One field of view of a urine filter membrane, 4× objective, 2028 × 1520 pixels.
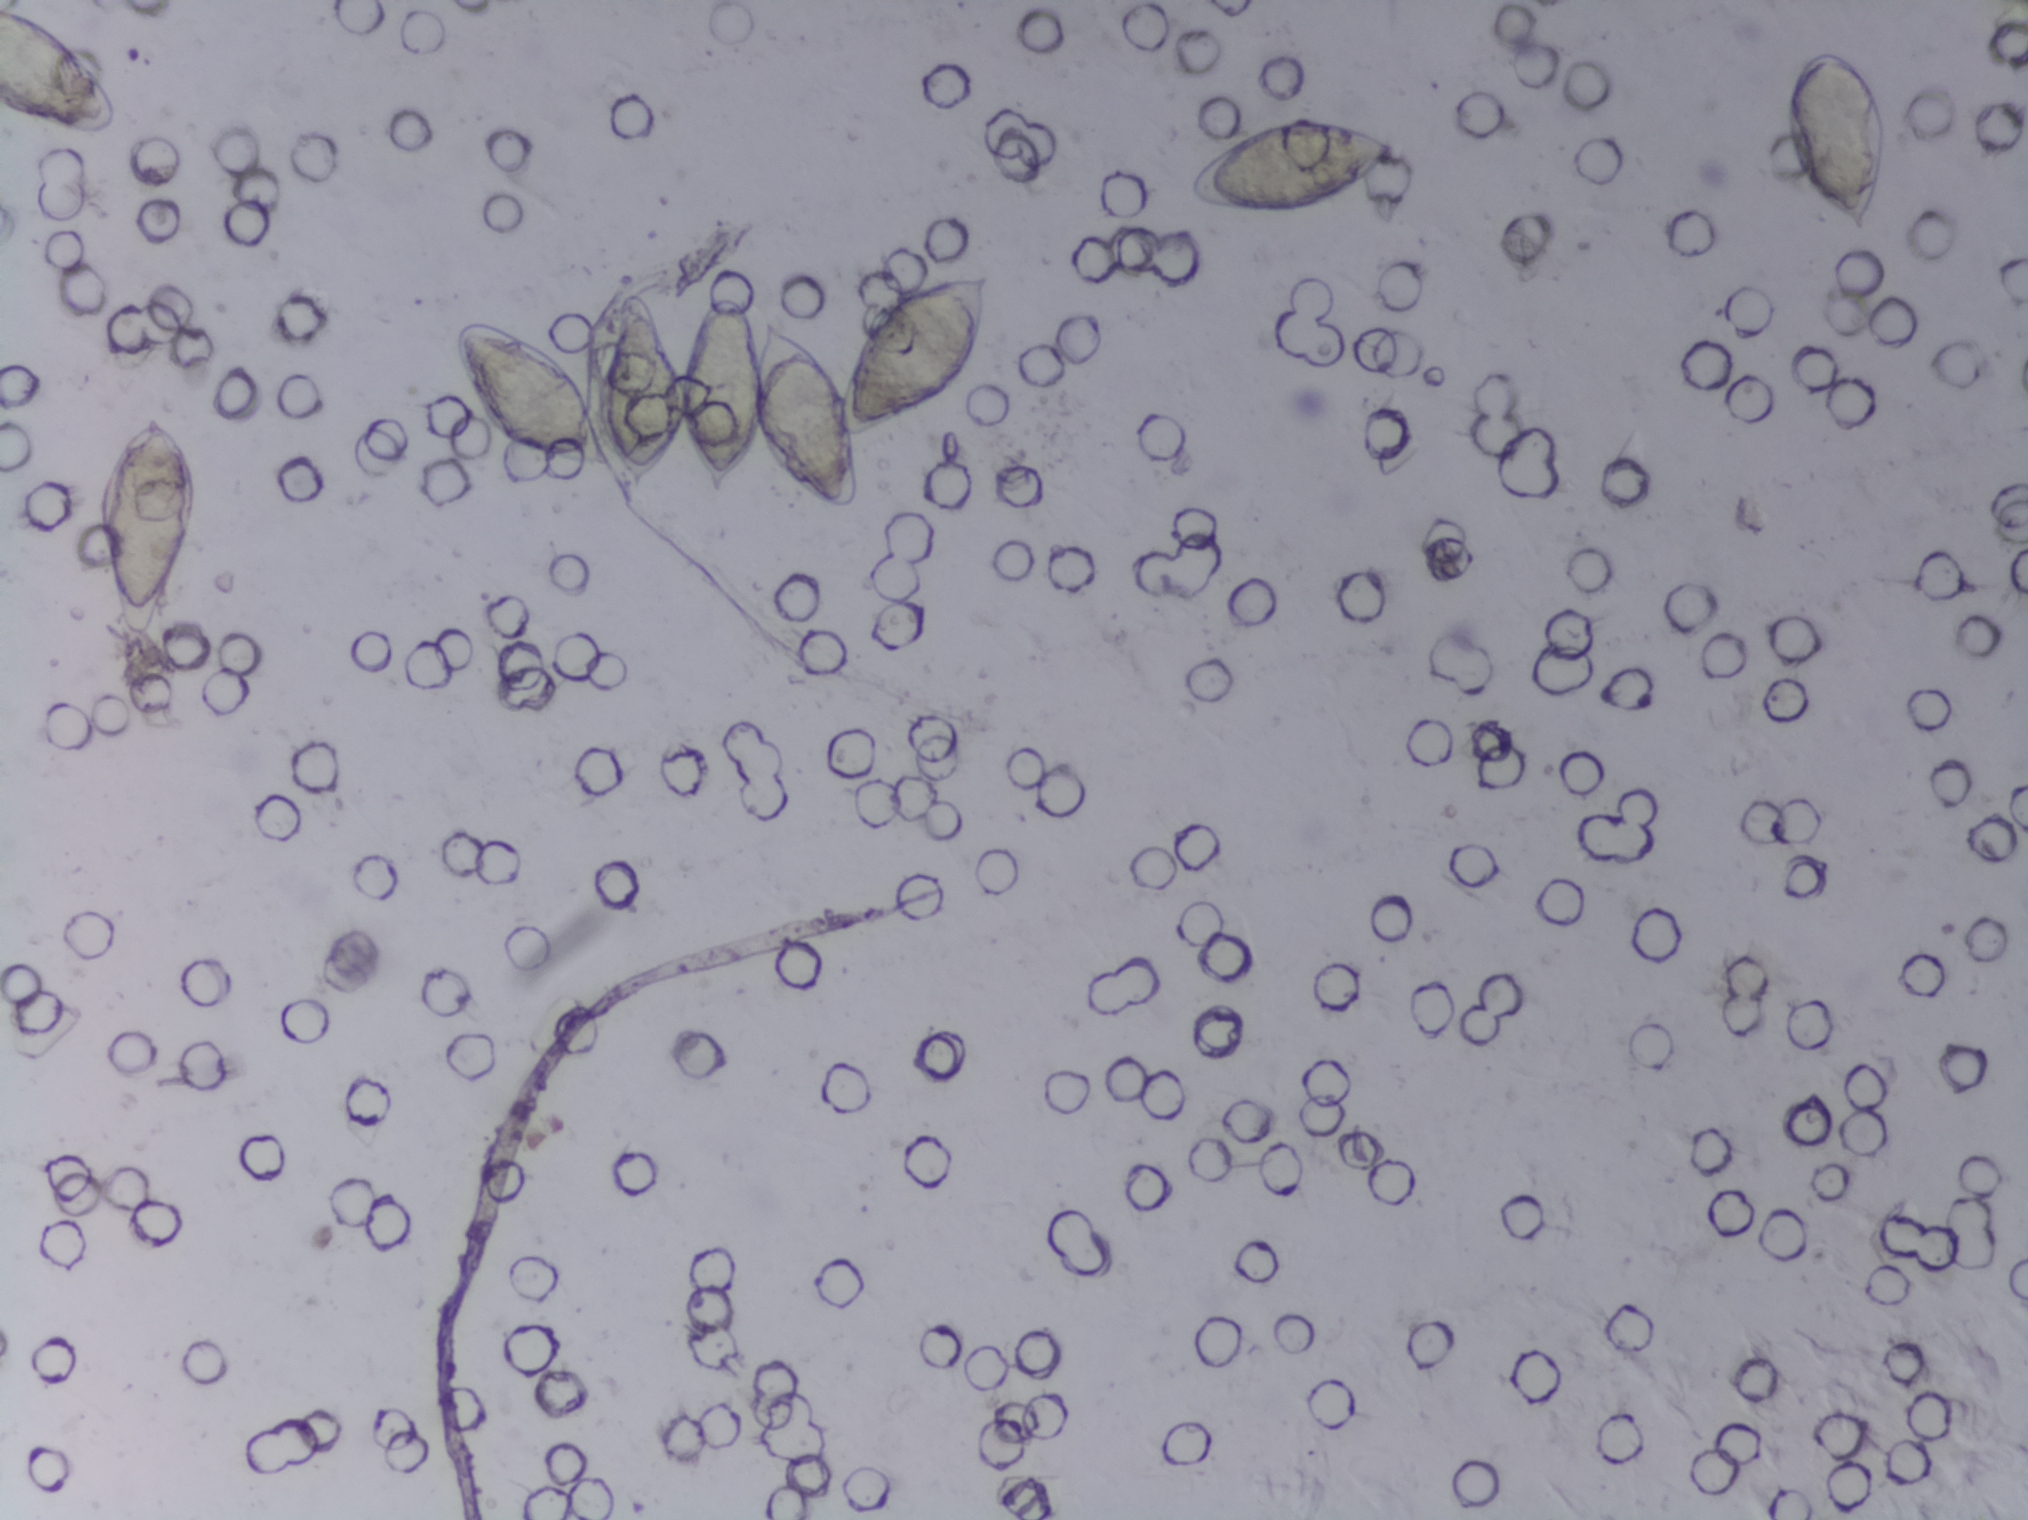
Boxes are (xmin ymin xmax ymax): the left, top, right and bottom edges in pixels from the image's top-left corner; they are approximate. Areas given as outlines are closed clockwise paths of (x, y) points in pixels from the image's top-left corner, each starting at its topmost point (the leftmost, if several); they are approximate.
Five areas of this image are outlined as Schistosoma eggs, from left to right: box (xmin=0 ymin=0 xmax=123 ymax=145) (reaching the left and top edges of the frame); box (xmin=96 ymin=409 xmax=199 ymax=641); outline (975, 270), (989, 275), (991, 289), (989, 323), (973, 362), (937, 402), (878, 434), (853, 439), (861, 483), (853, 513), (800, 497), (758, 436), (720, 494), (692, 468), (684, 429), (641, 494), (612, 465), (592, 470), (527, 454), (484, 425), (454, 348), (454, 329), (463, 318), (516, 327), (563, 354), (589, 405), (608, 323), (635, 280), (652, 296), (679, 356), (702, 304), (714, 294), (735, 294), (758, 332), (762, 315), (773, 314), (828, 359), (843, 383), (865, 329), (897, 290) (eggs clustered together); box (xmin=1183 ymin=115 xmax=1397 ymax=216); box (xmin=1779 ymin=46 xmax=1889 ymax=236). A single outlined area may contain several eggs.